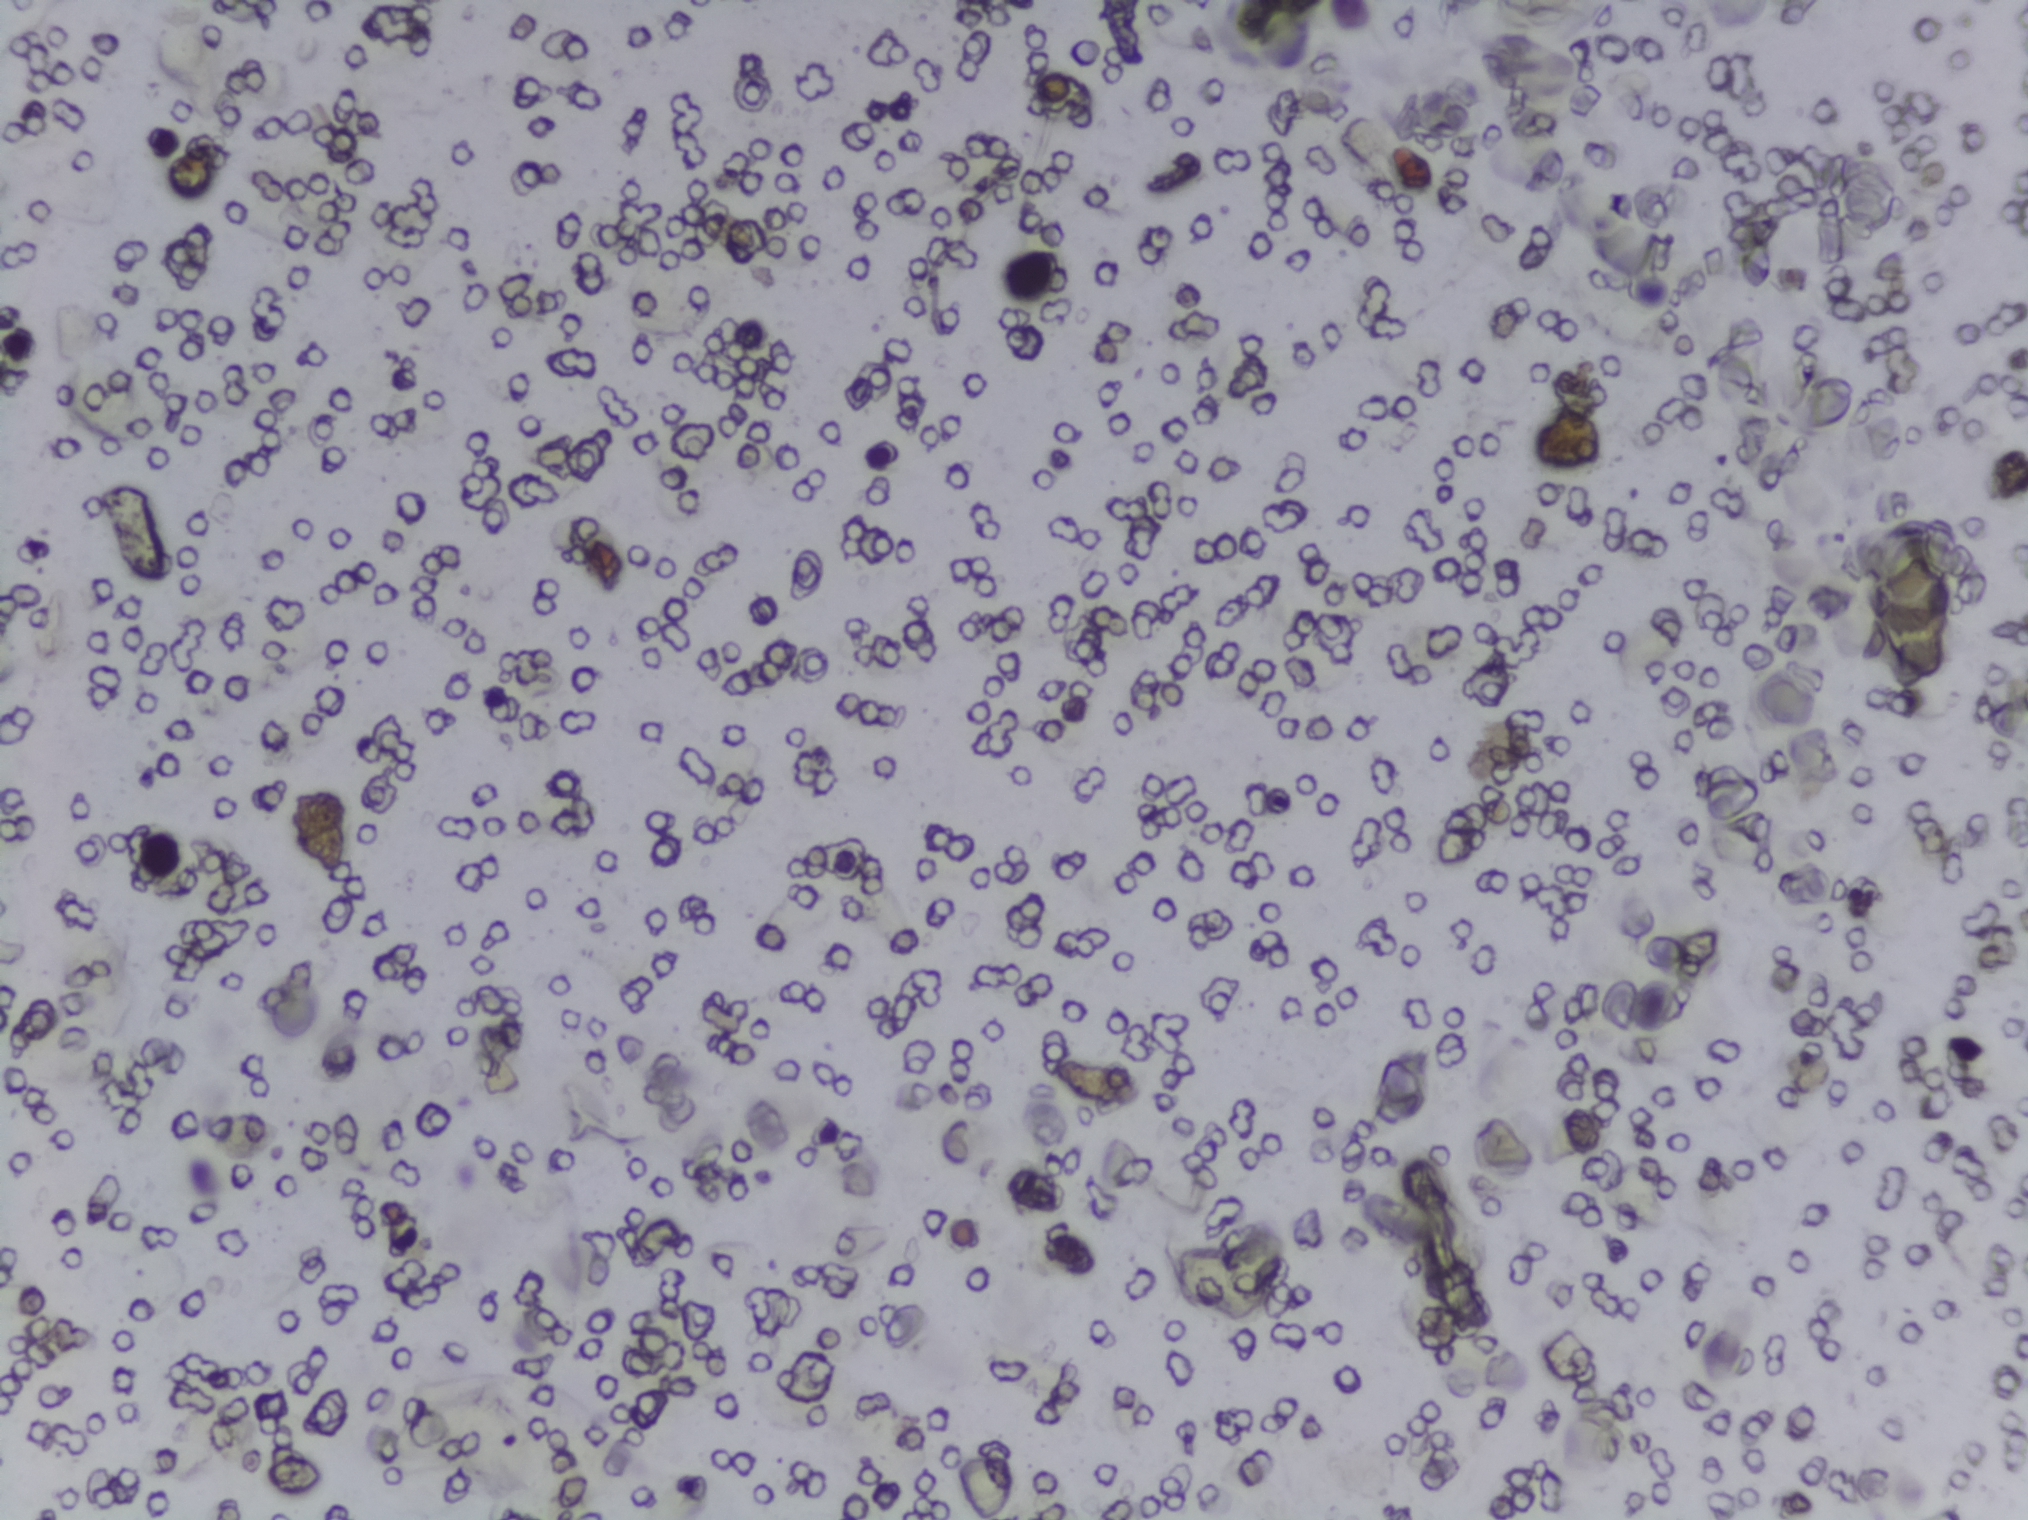
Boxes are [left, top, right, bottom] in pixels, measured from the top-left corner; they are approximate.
No area of this image was outlined as a Schistosoma egg.
Urine filter membrane photographed through a 4× microscope objective.